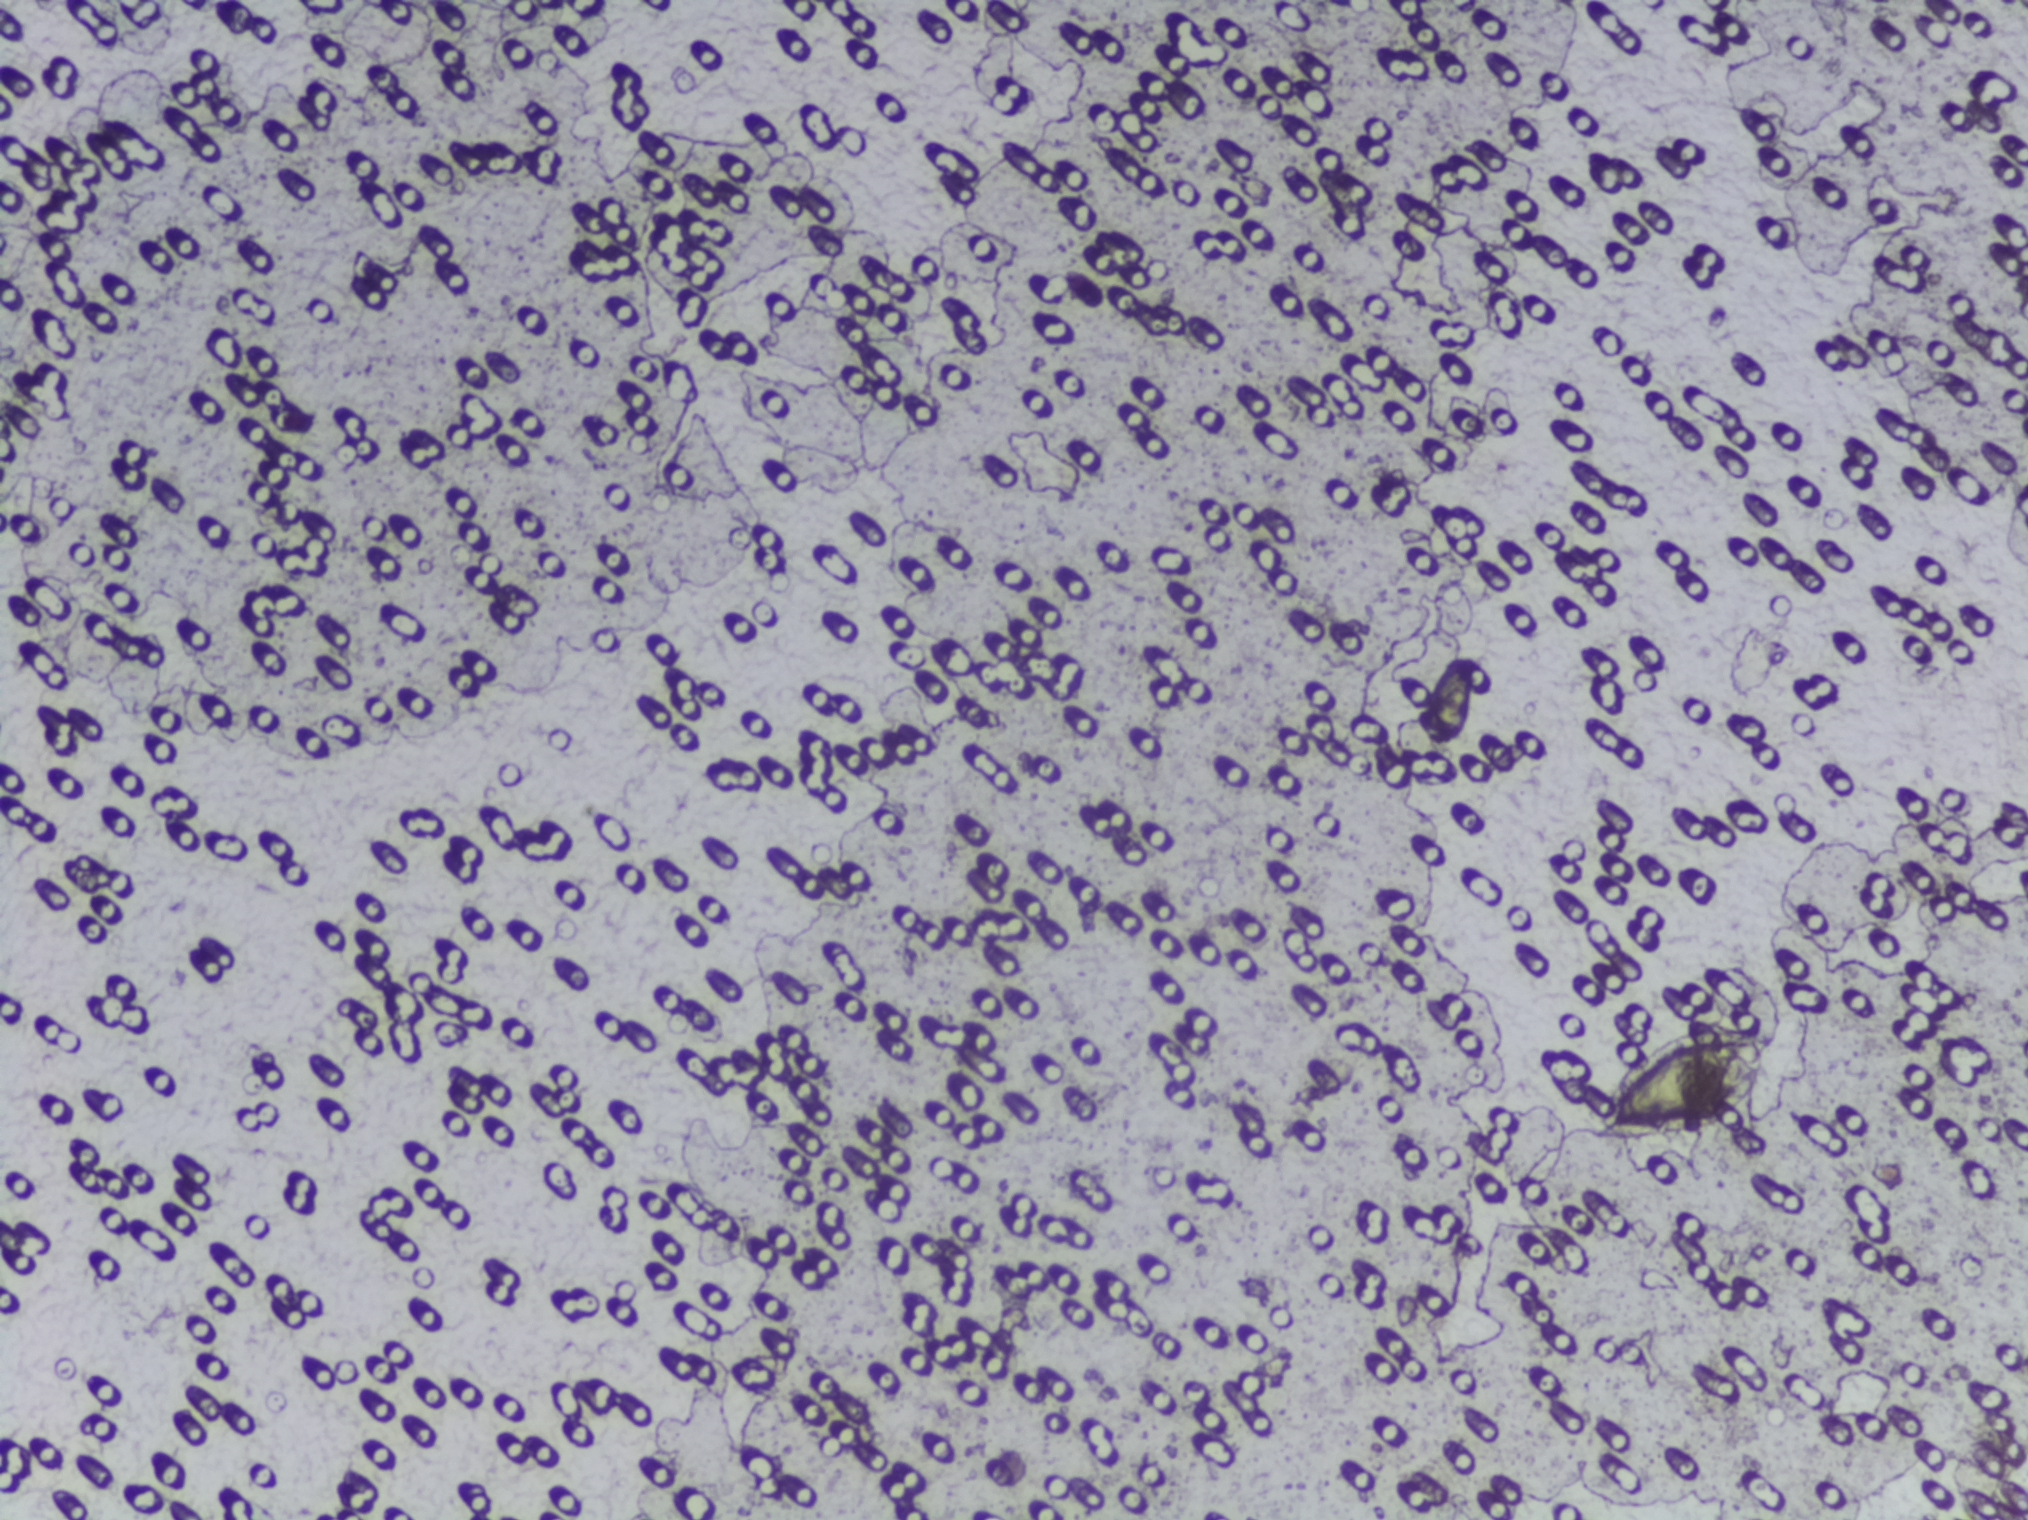
Urine filter membrane photographed through a 4× microscope objective.
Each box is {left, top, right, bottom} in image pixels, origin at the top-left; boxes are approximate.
Areas outlined as Schistosoma eggs:
1. {1580, 1028, 1788, 1157}
Eggs that touch can end up inside the same outlined area.